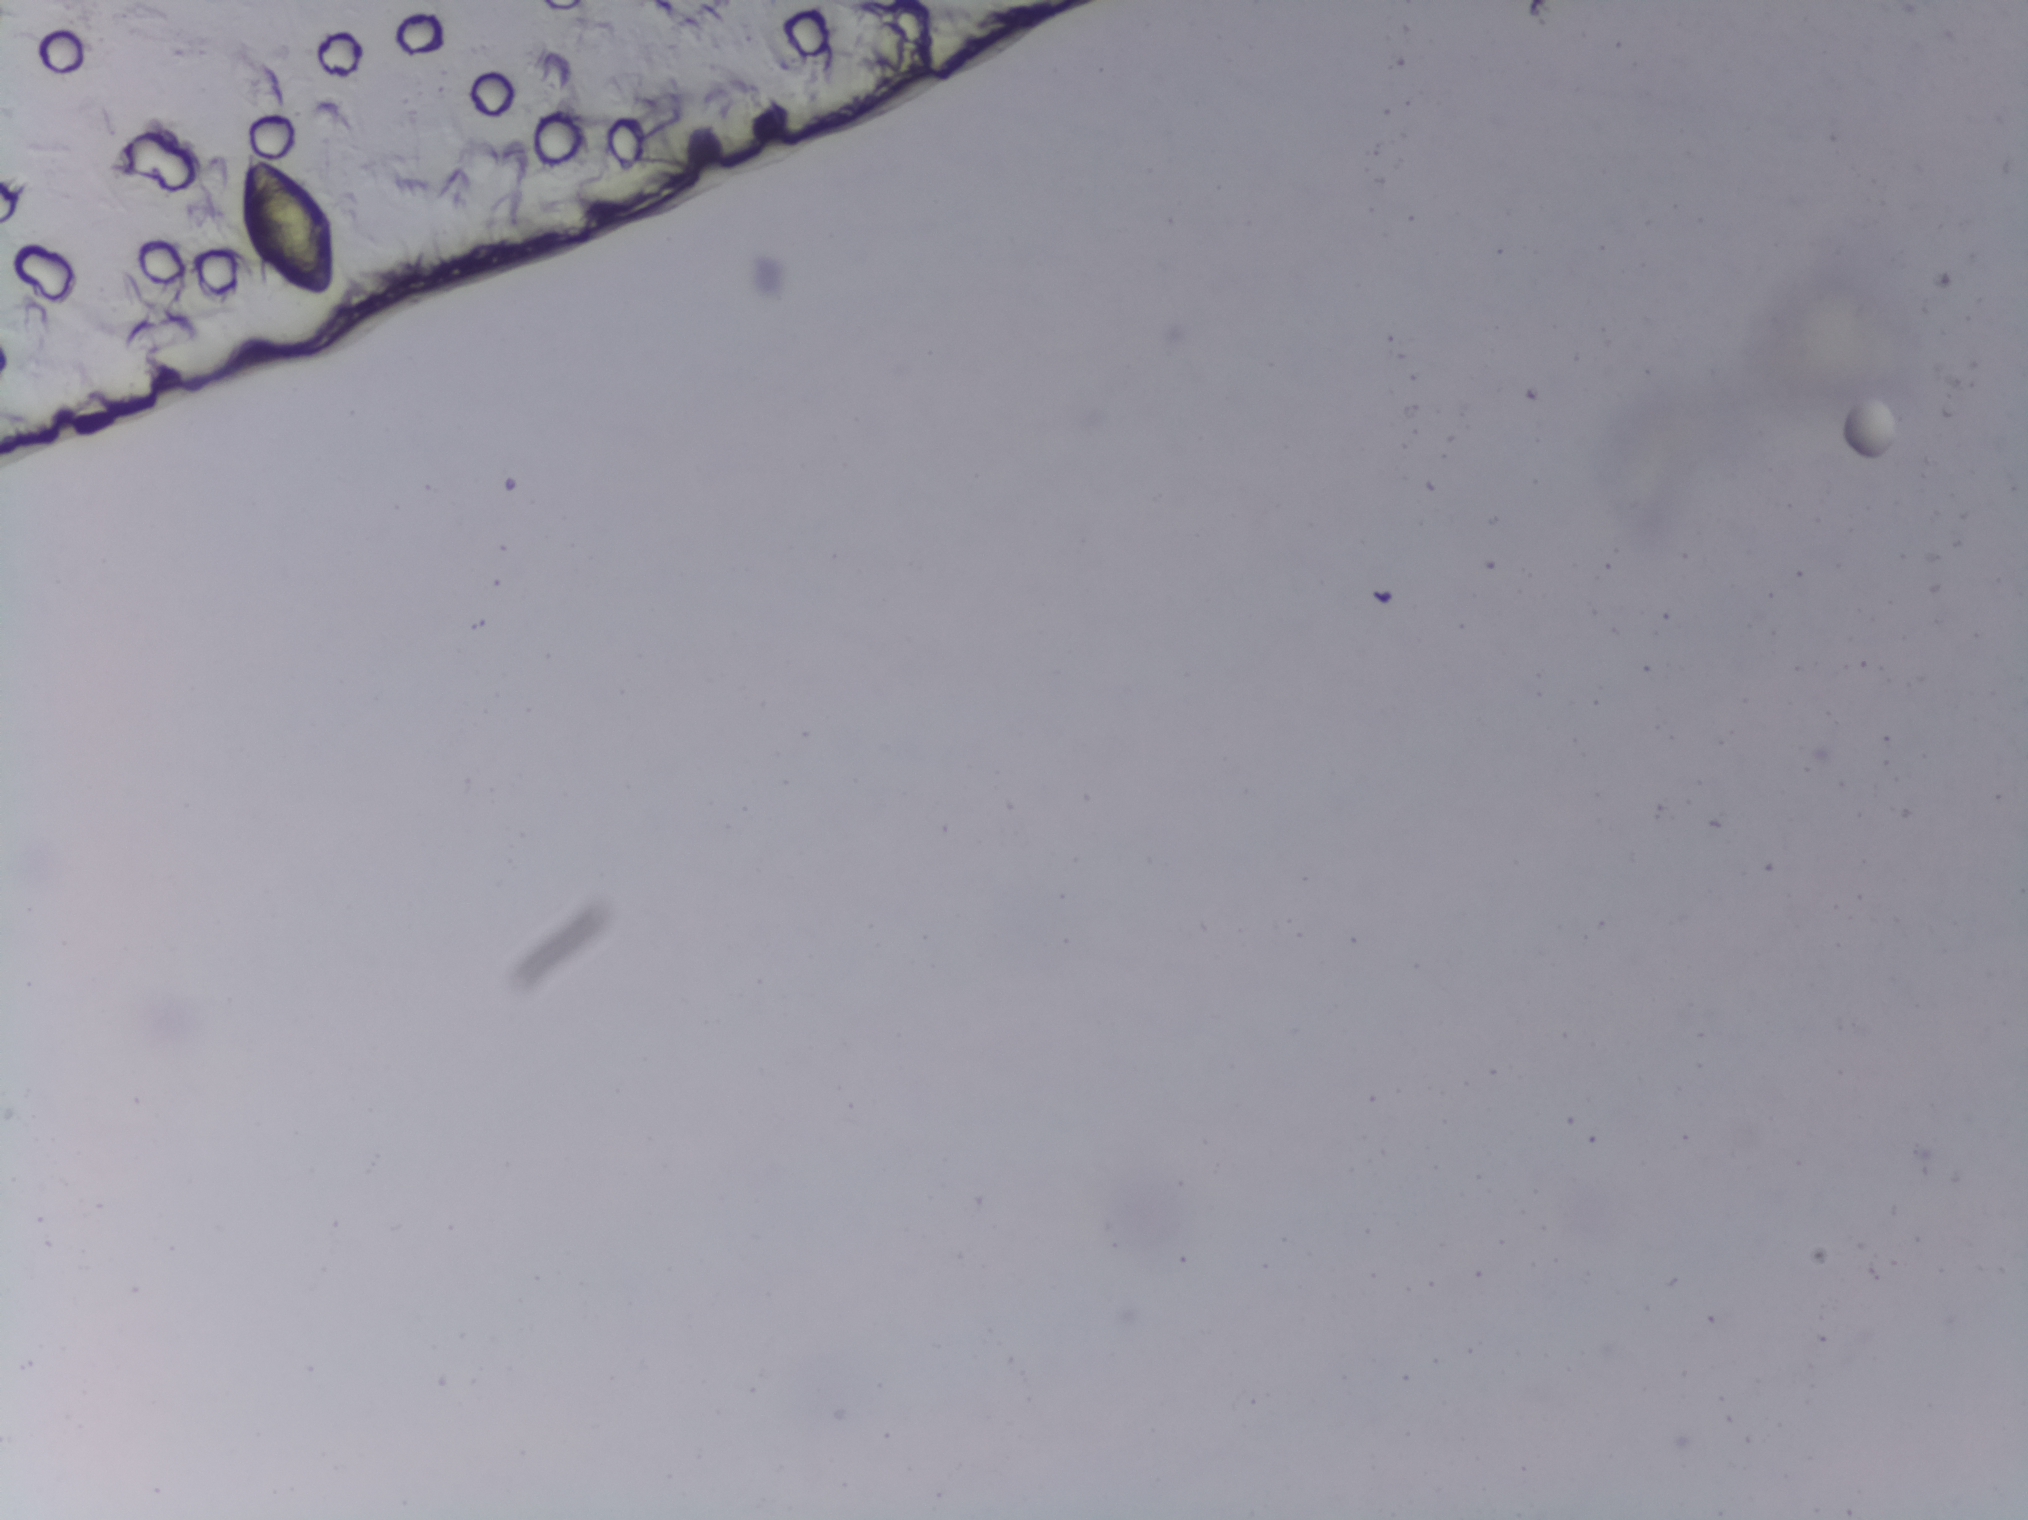
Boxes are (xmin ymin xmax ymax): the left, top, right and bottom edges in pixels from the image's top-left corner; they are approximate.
Schistosoma eggs are outlined in one area of this image: (xmin=235 ymin=140 xmax=339 ymax=304). Marked pixels, not the box around them: about 0.4% of the image. A single outlined area may contain several eggs.
One field of view of a urine filter membrane, 4× objective, 2028 × 1520 pixels. The field of view is about 1.5 mm × 1.1 mm.